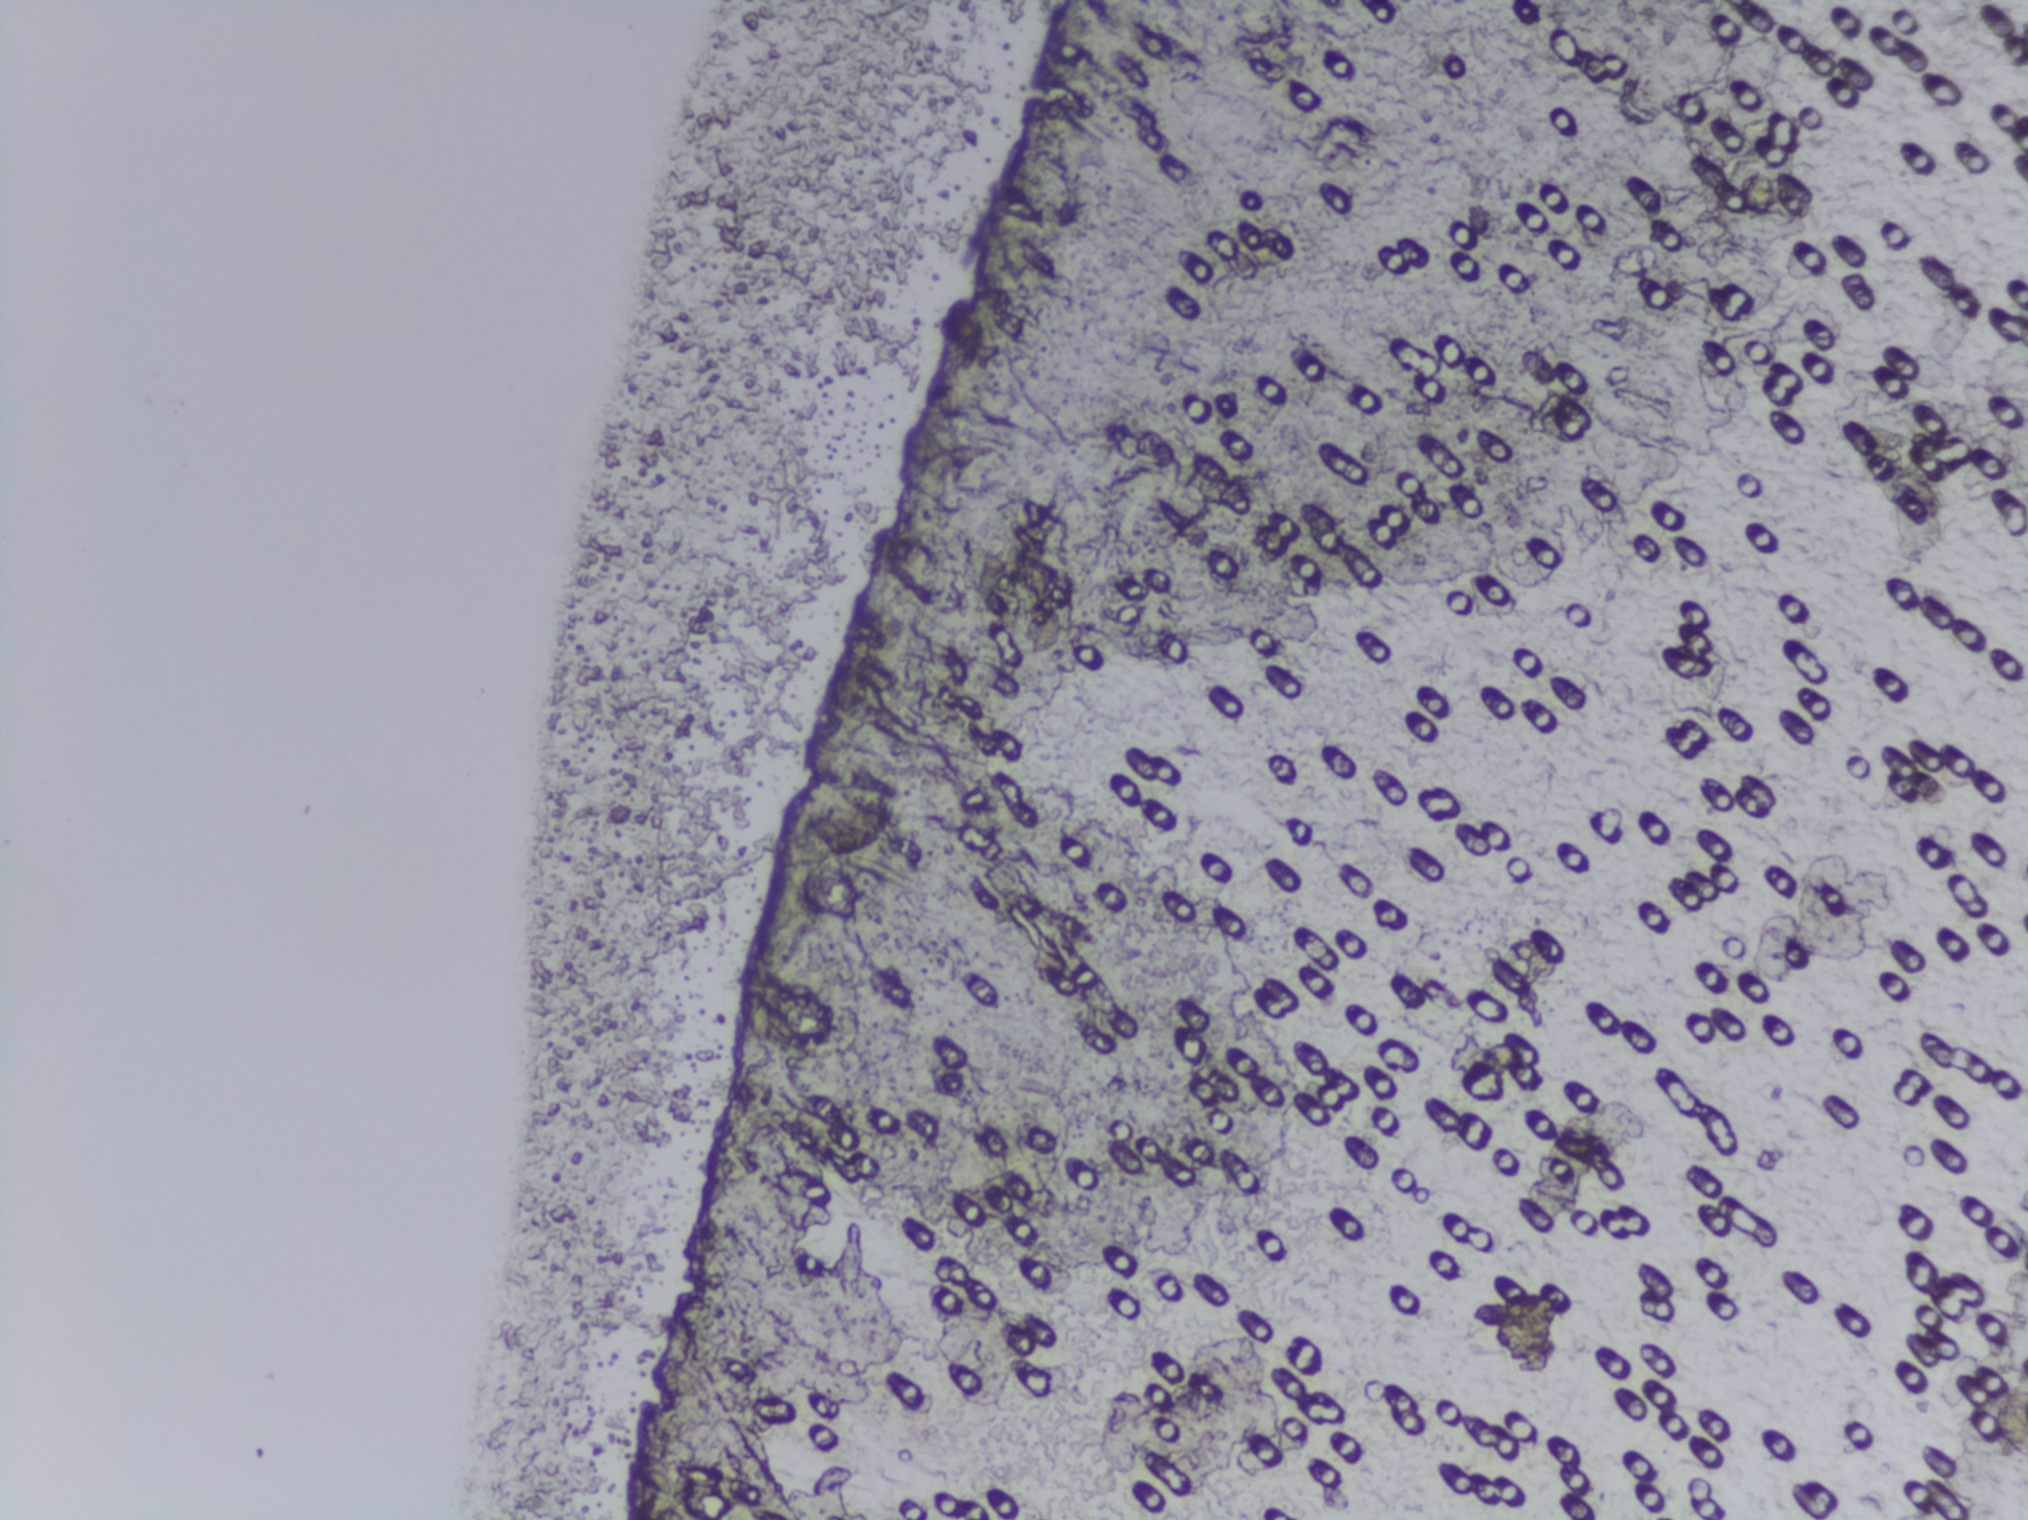
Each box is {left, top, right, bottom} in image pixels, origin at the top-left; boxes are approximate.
Schistosoma eggs: none outlined.
One field of view of a urine filter membrane, 4× objective, 2028 × 1520 pixels.